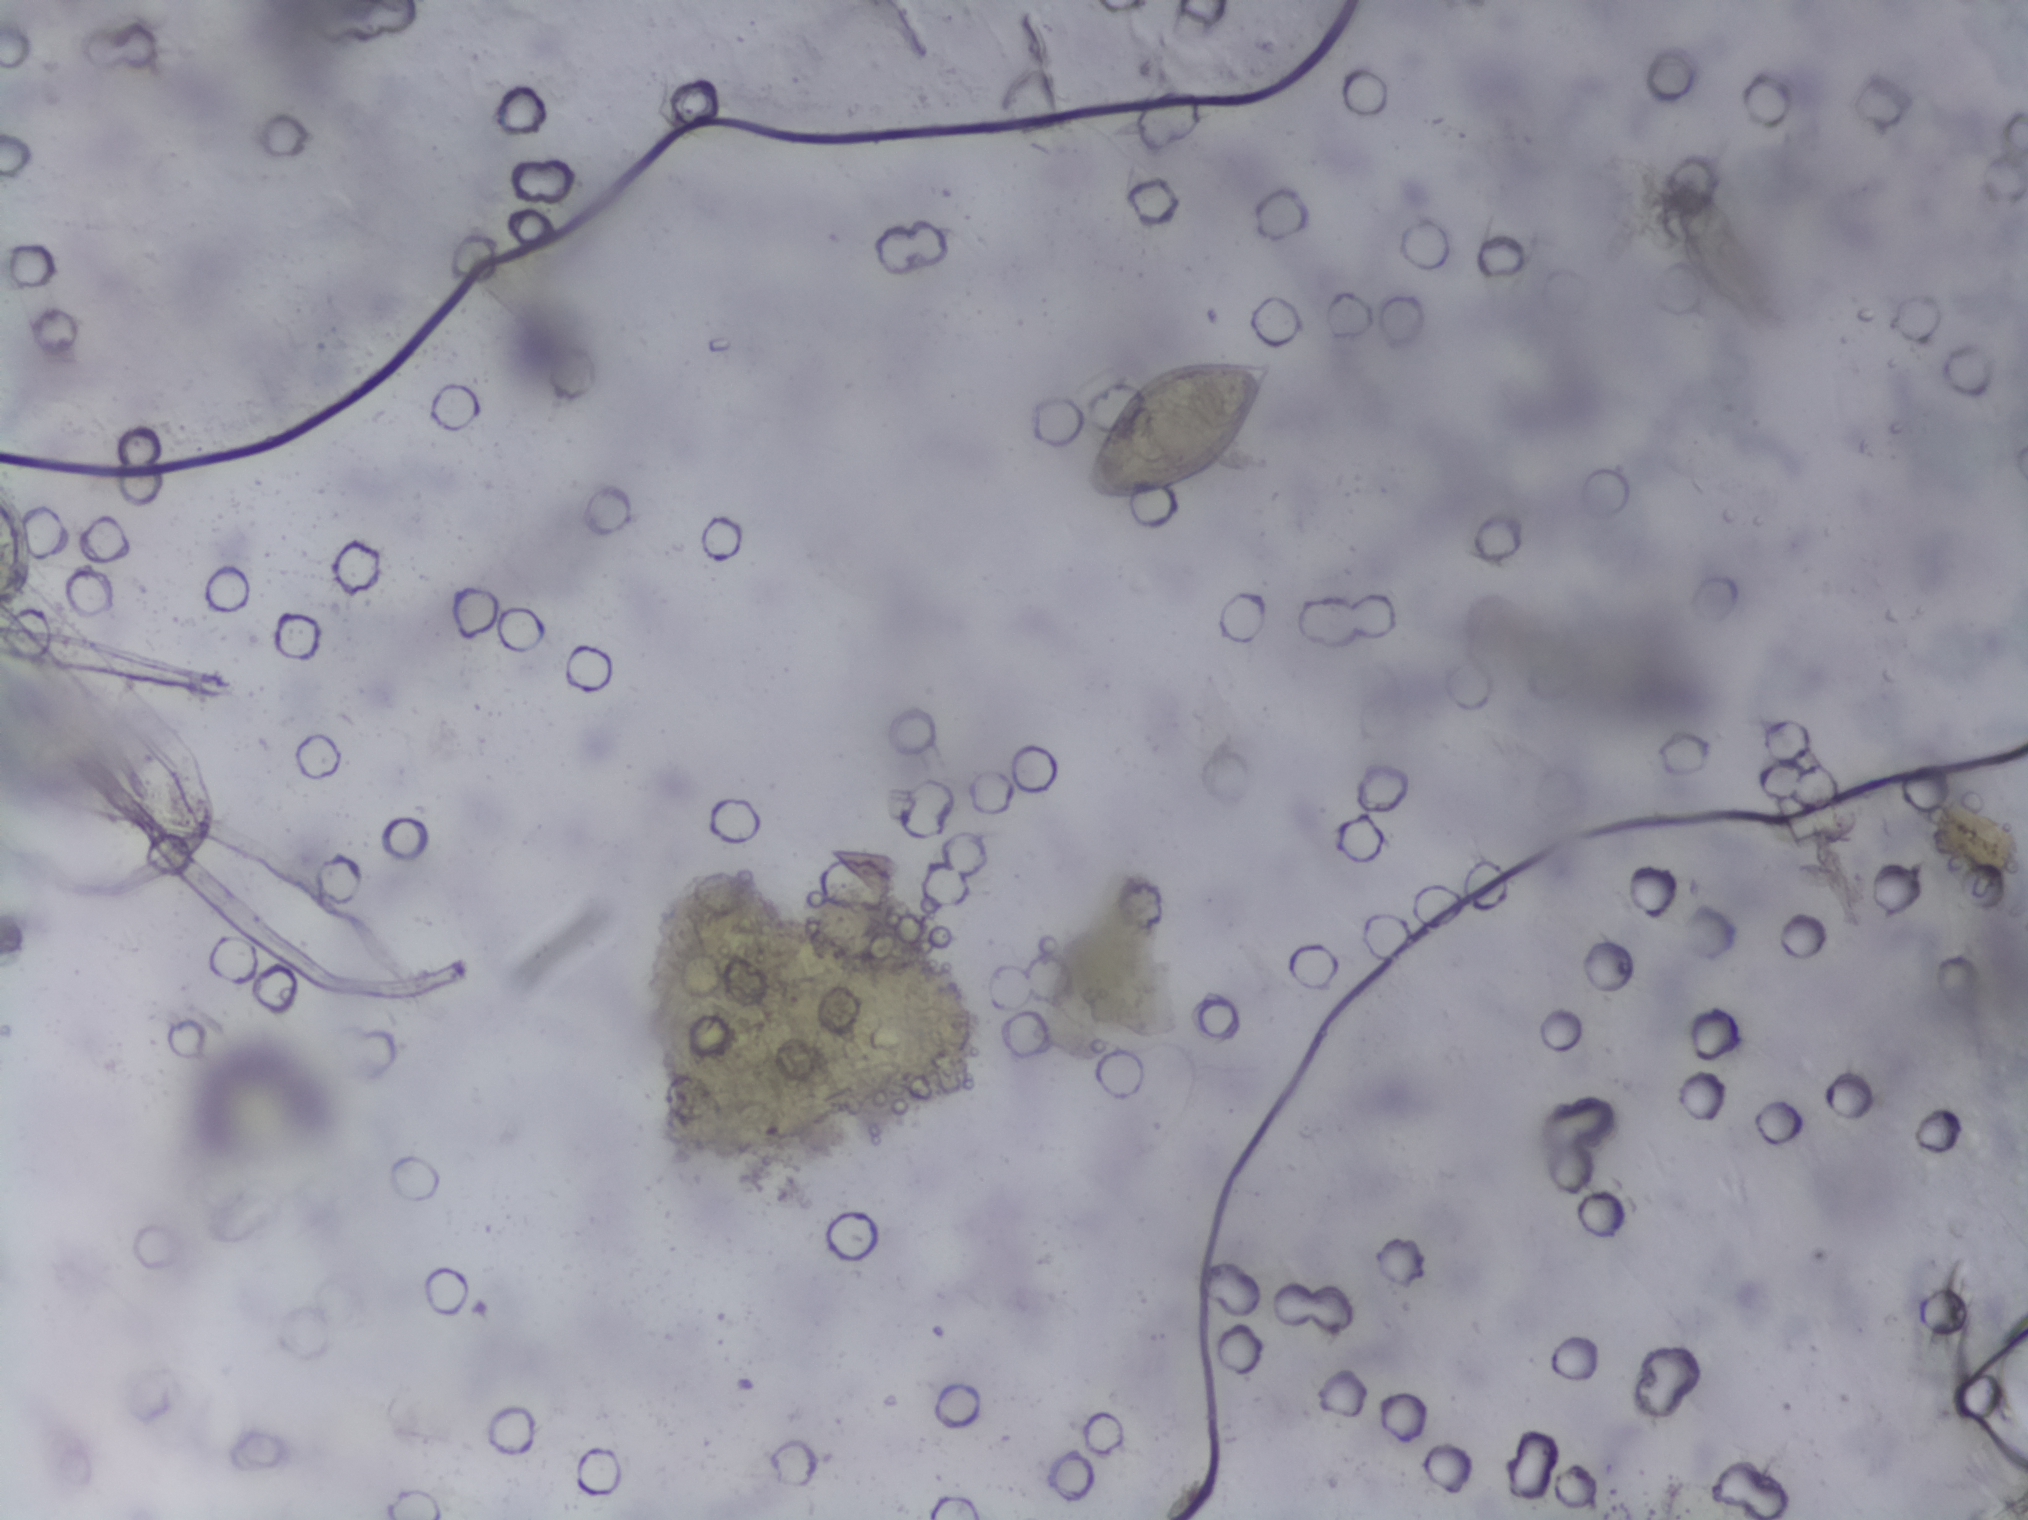
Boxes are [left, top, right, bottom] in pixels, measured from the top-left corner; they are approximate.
Schistosoma eggs are outlined in one area of this image: [1084, 352, 1283, 500]. The marked pixels themselves, not the box around them, cover about 0.6% of the image. A single outlined area may contain several eggs.
One field of view of a urine filter membrane, 4× objective, 2028 × 1520 pixels.